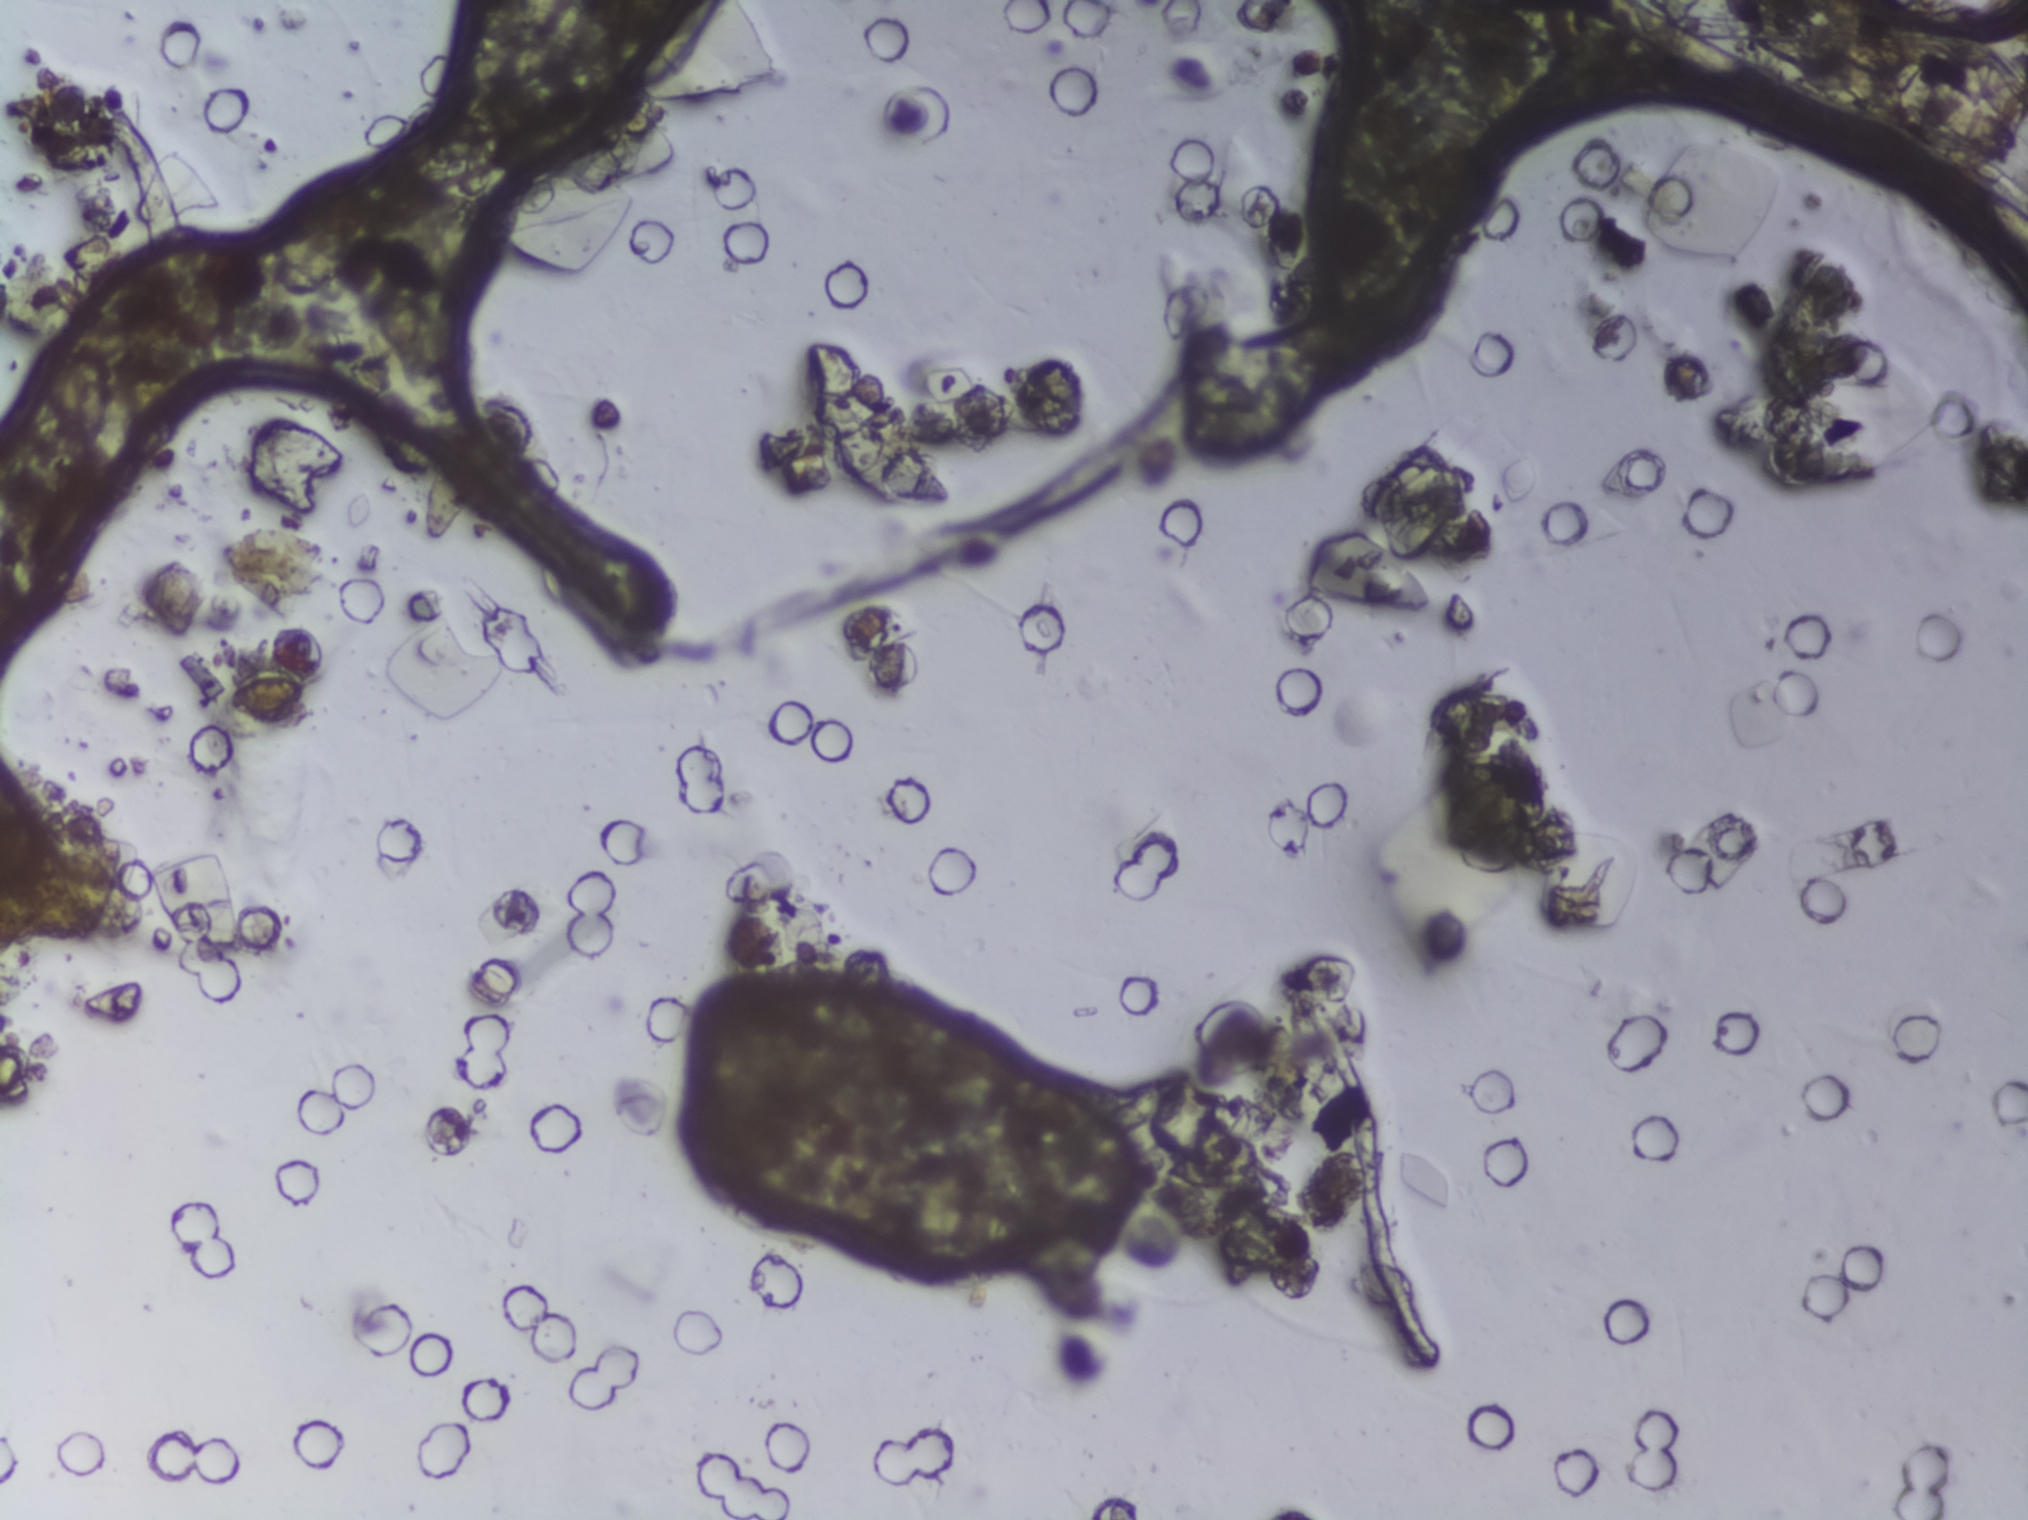
Photomicrograph of a urine filtration membrane, 4× objective.
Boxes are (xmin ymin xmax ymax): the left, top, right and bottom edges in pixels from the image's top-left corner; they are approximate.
No Schistosoma egg is outlined in this image's expert annotation.